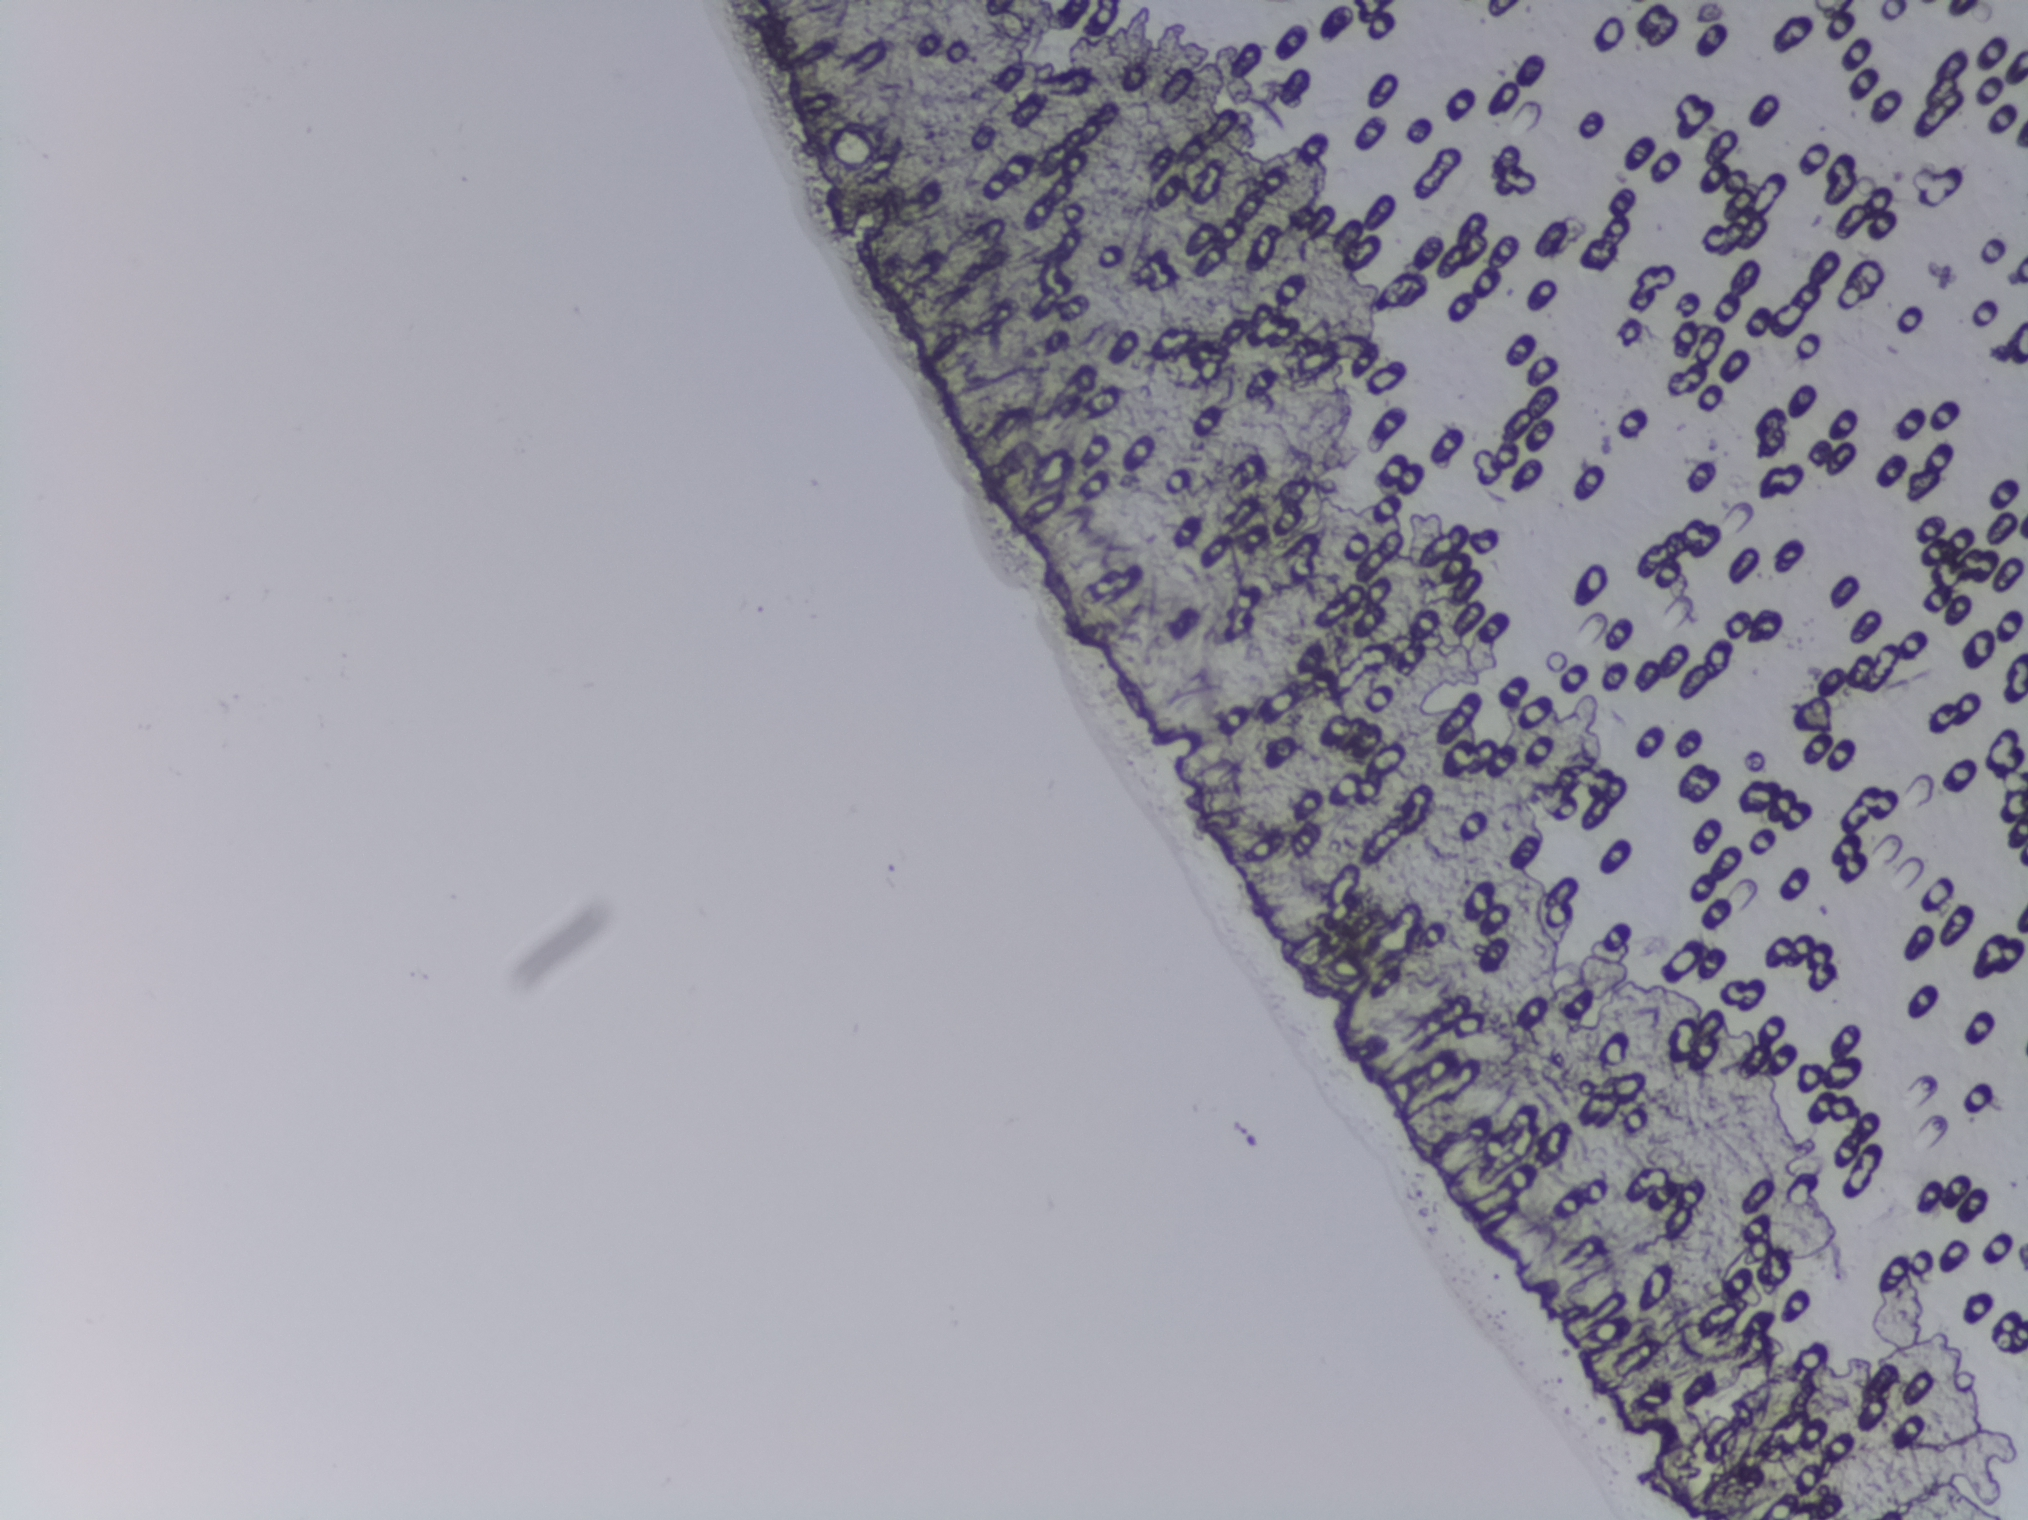
Photomicrograph of a urine filtration membrane, 4× objective. The field of view is about 1.5 mm × 1.1 mm.
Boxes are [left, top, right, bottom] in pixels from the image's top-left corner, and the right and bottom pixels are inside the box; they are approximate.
No area of this image was outlined as a Schistosoma egg.